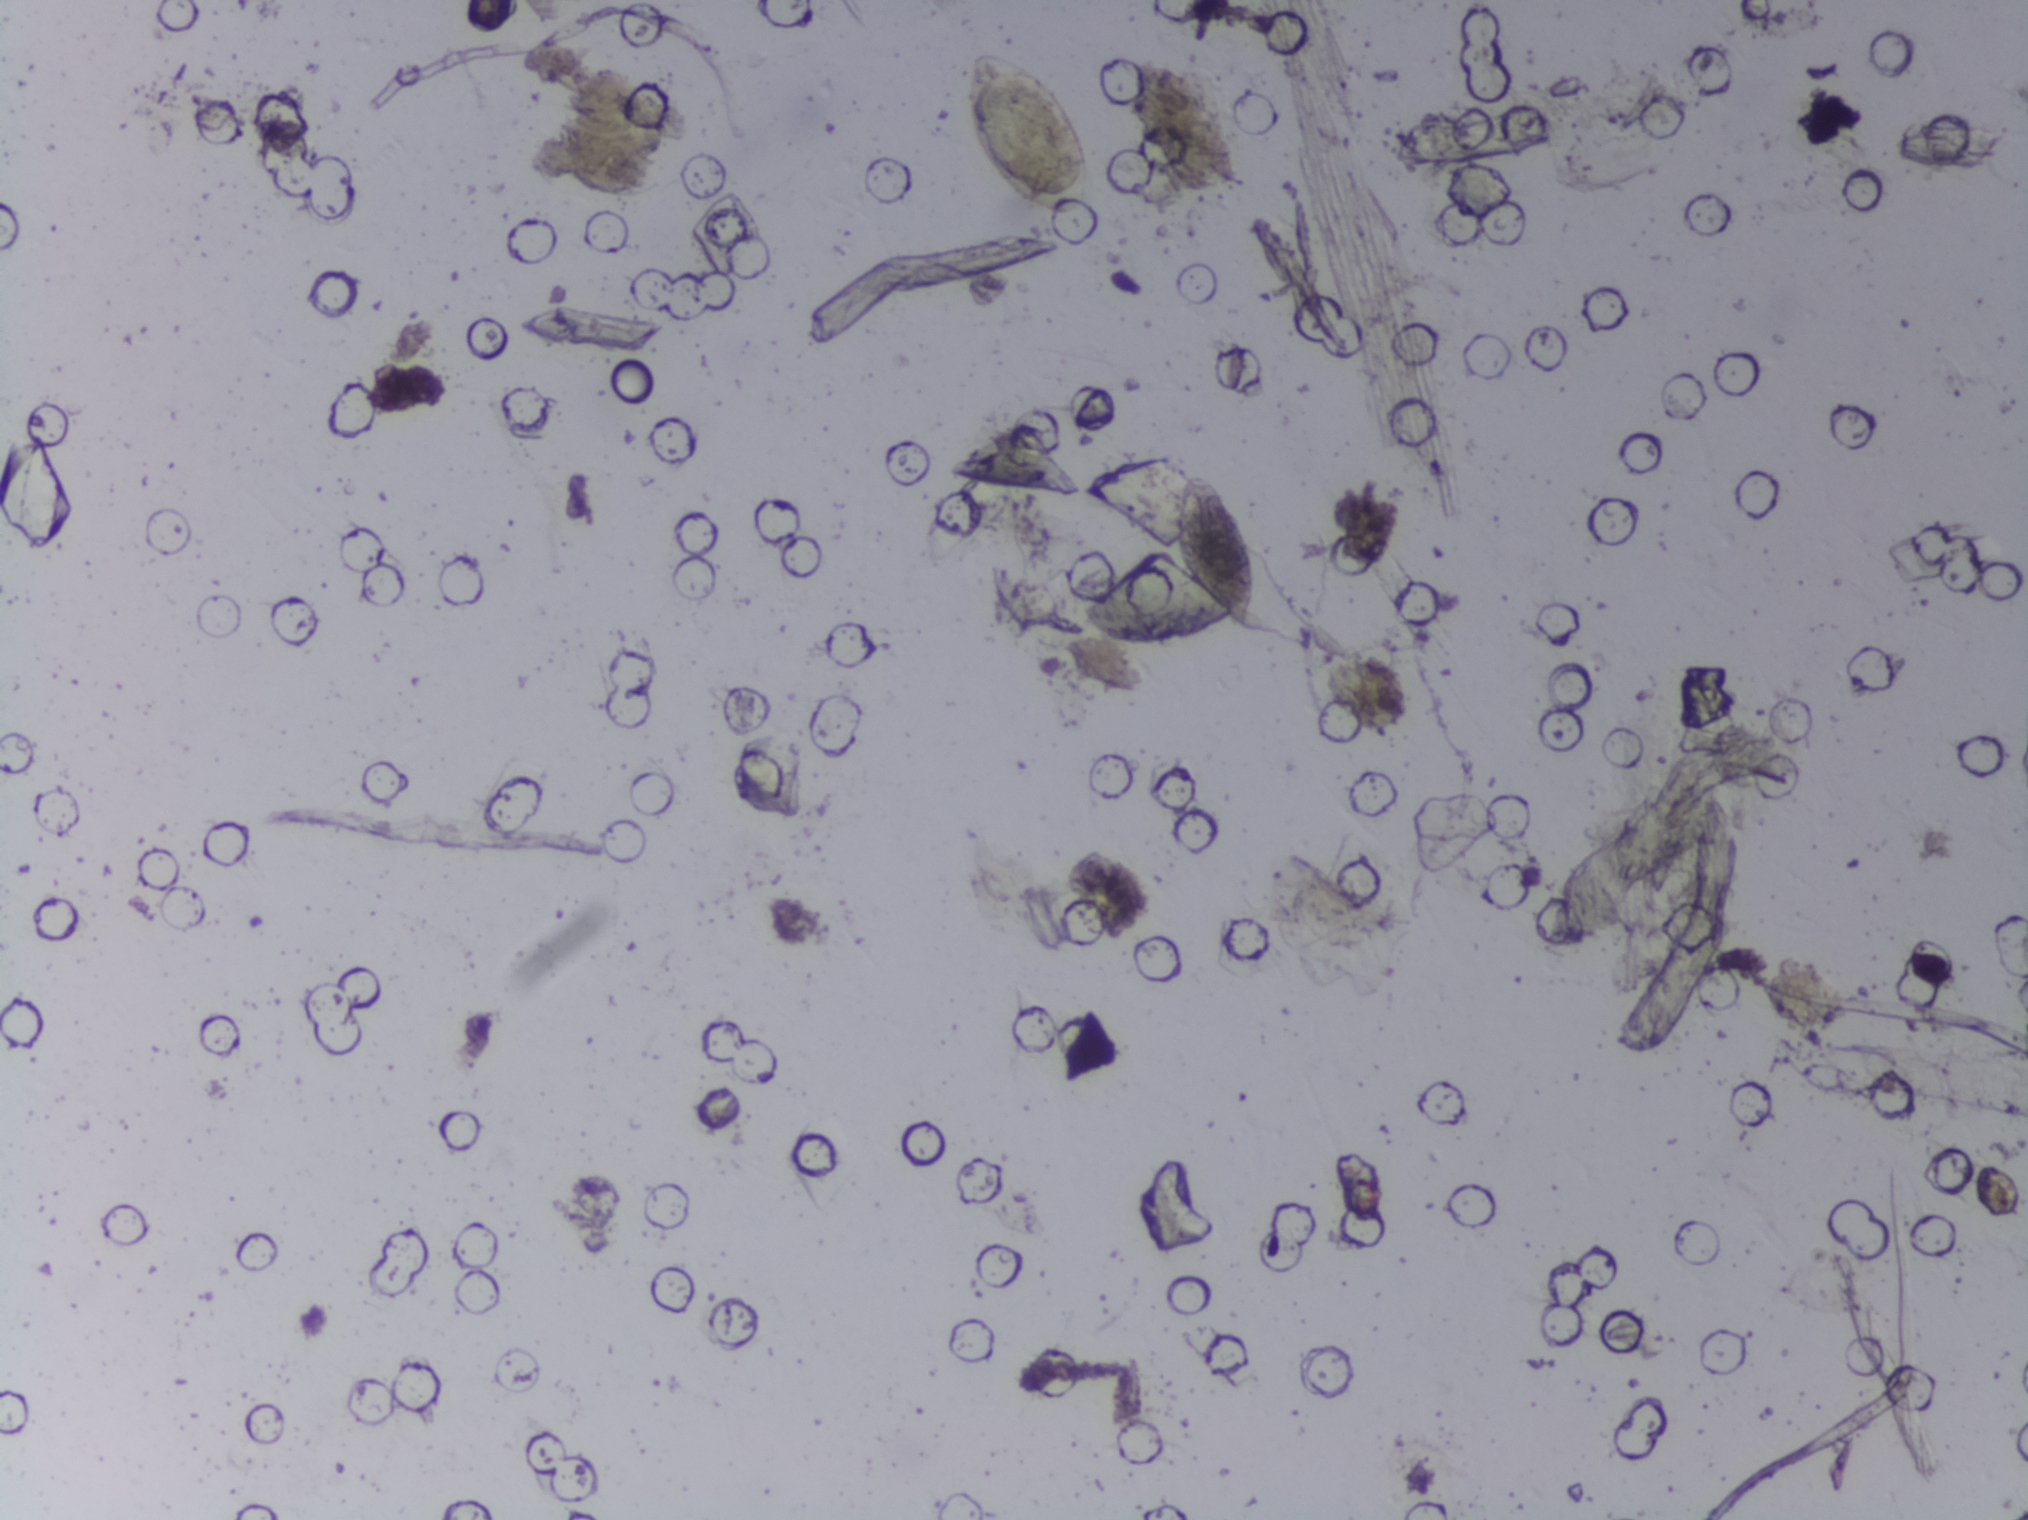
Urine filter membrane photographed through a 4× microscope objective.
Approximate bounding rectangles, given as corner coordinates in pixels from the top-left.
Outlined Schistosoma egg areas, left to right:
1. (x1=968, y1=49, x2=1091, y2=219)
2. (x1=1173, y1=474, x2=1257, y2=639)
Eggs that touch can end up inside the same outlined area.